Microscope photograph (4× objective) of a membrane that a urine sample was filtered through.
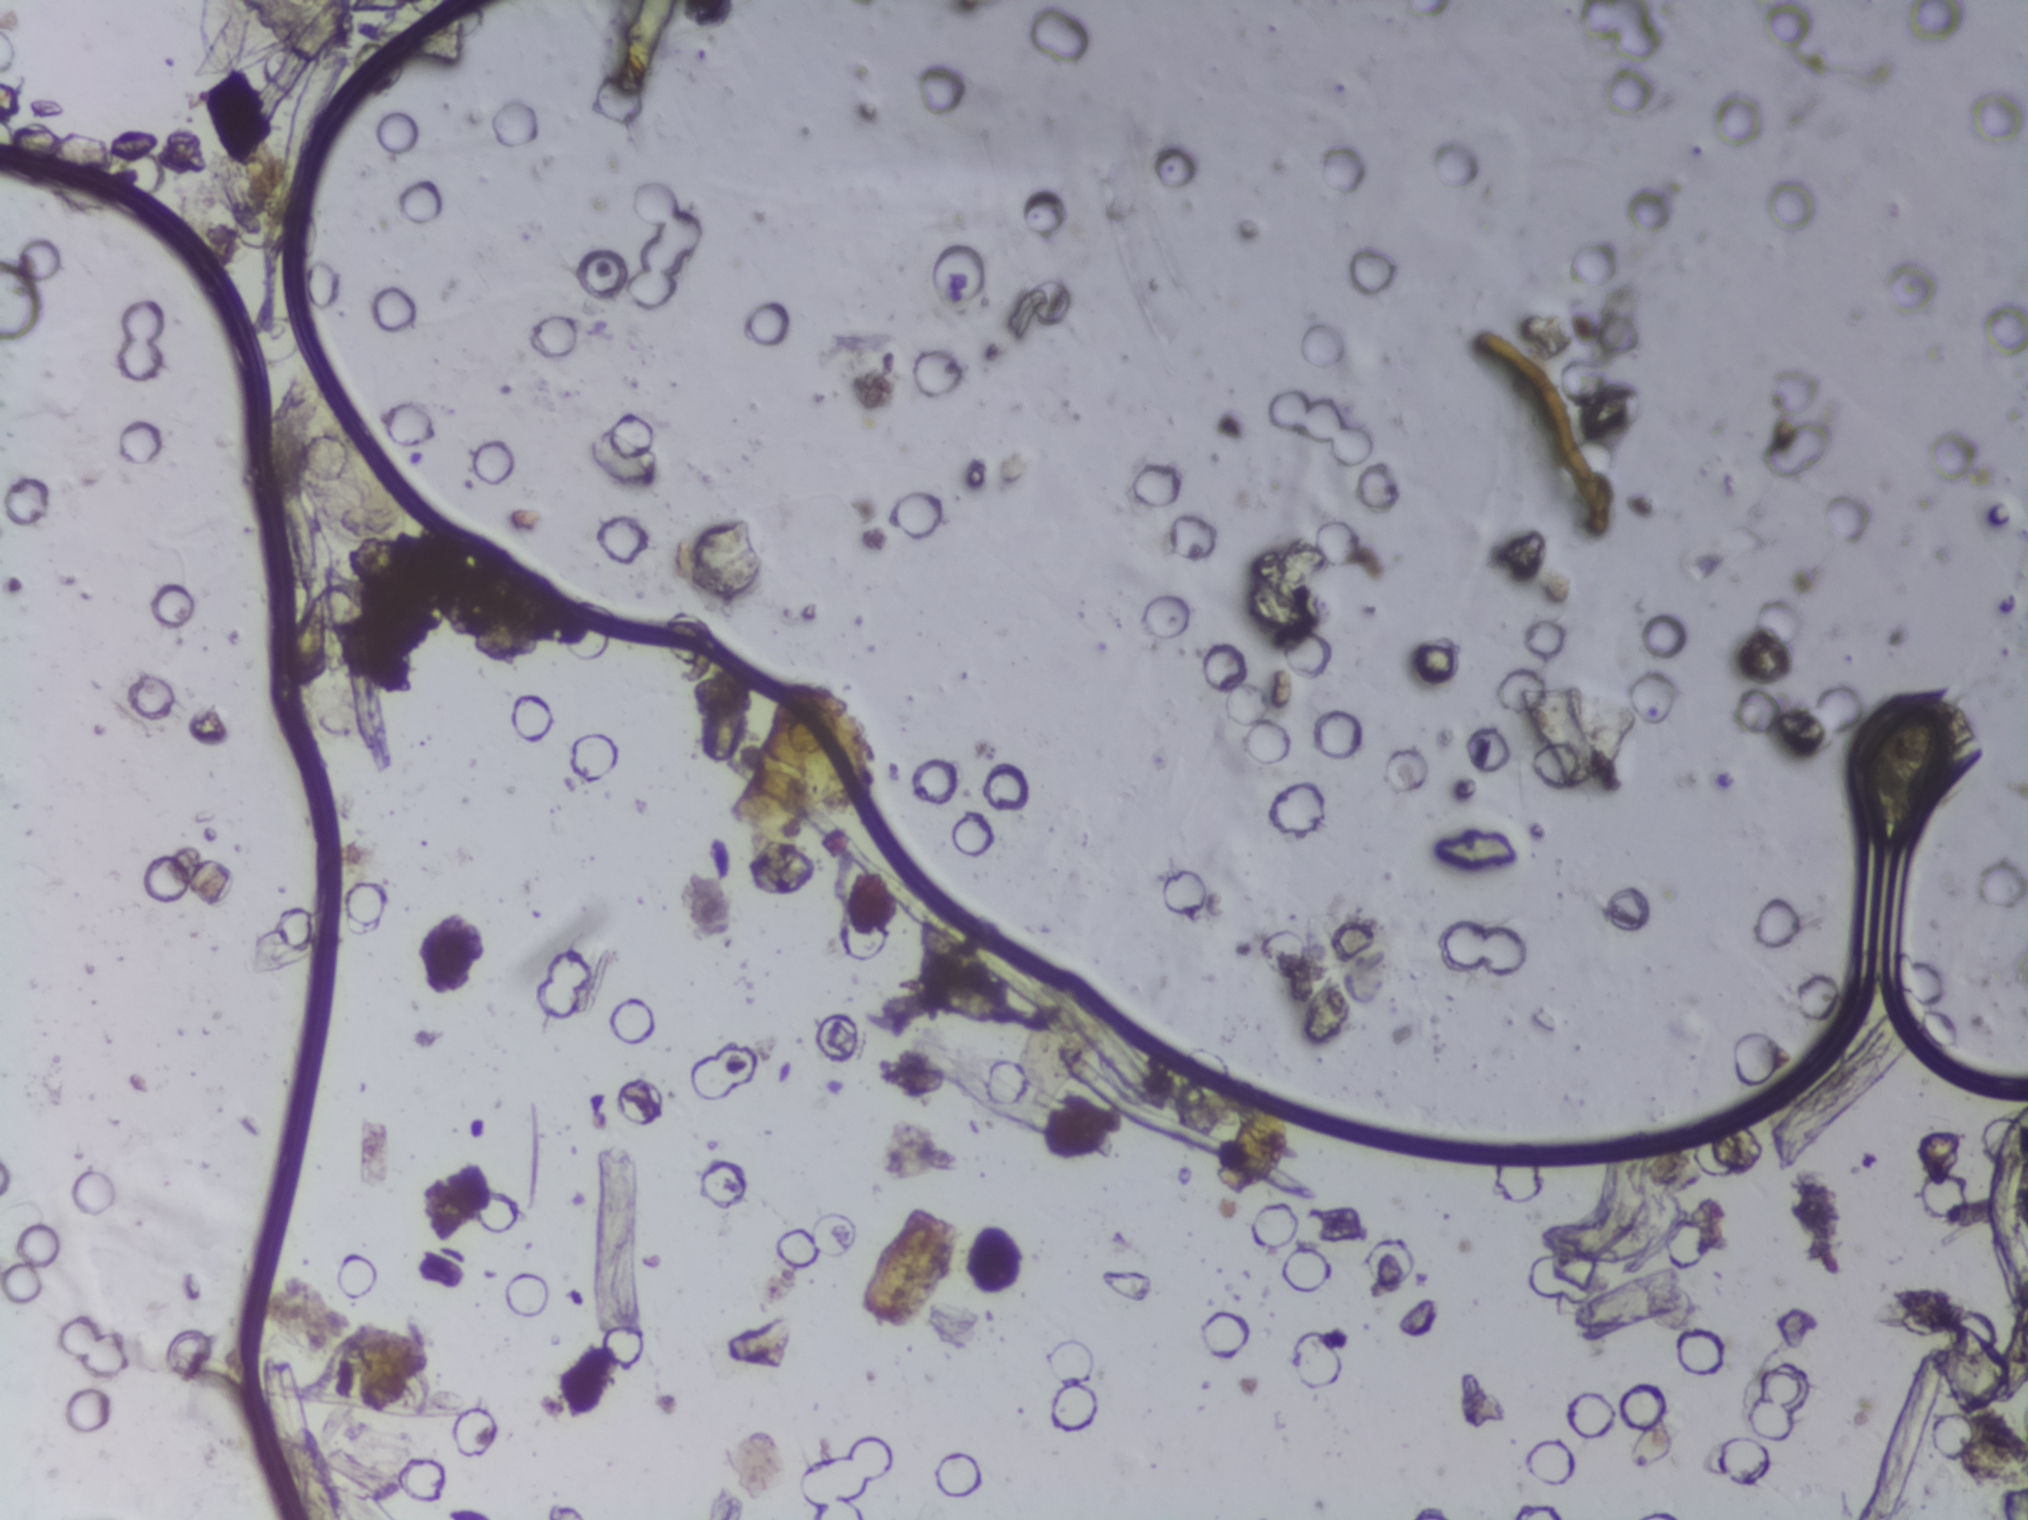
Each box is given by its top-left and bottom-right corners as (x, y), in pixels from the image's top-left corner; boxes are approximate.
The expert annotation outlines Schistosoma eggs at top-left (188, 0), bottom-right (331, 72) (reaching the top edge of the frame) and top-left (280, 369), bottom-right (412, 551) (left to right). Eggs that touch can end up inside the same outlined area.